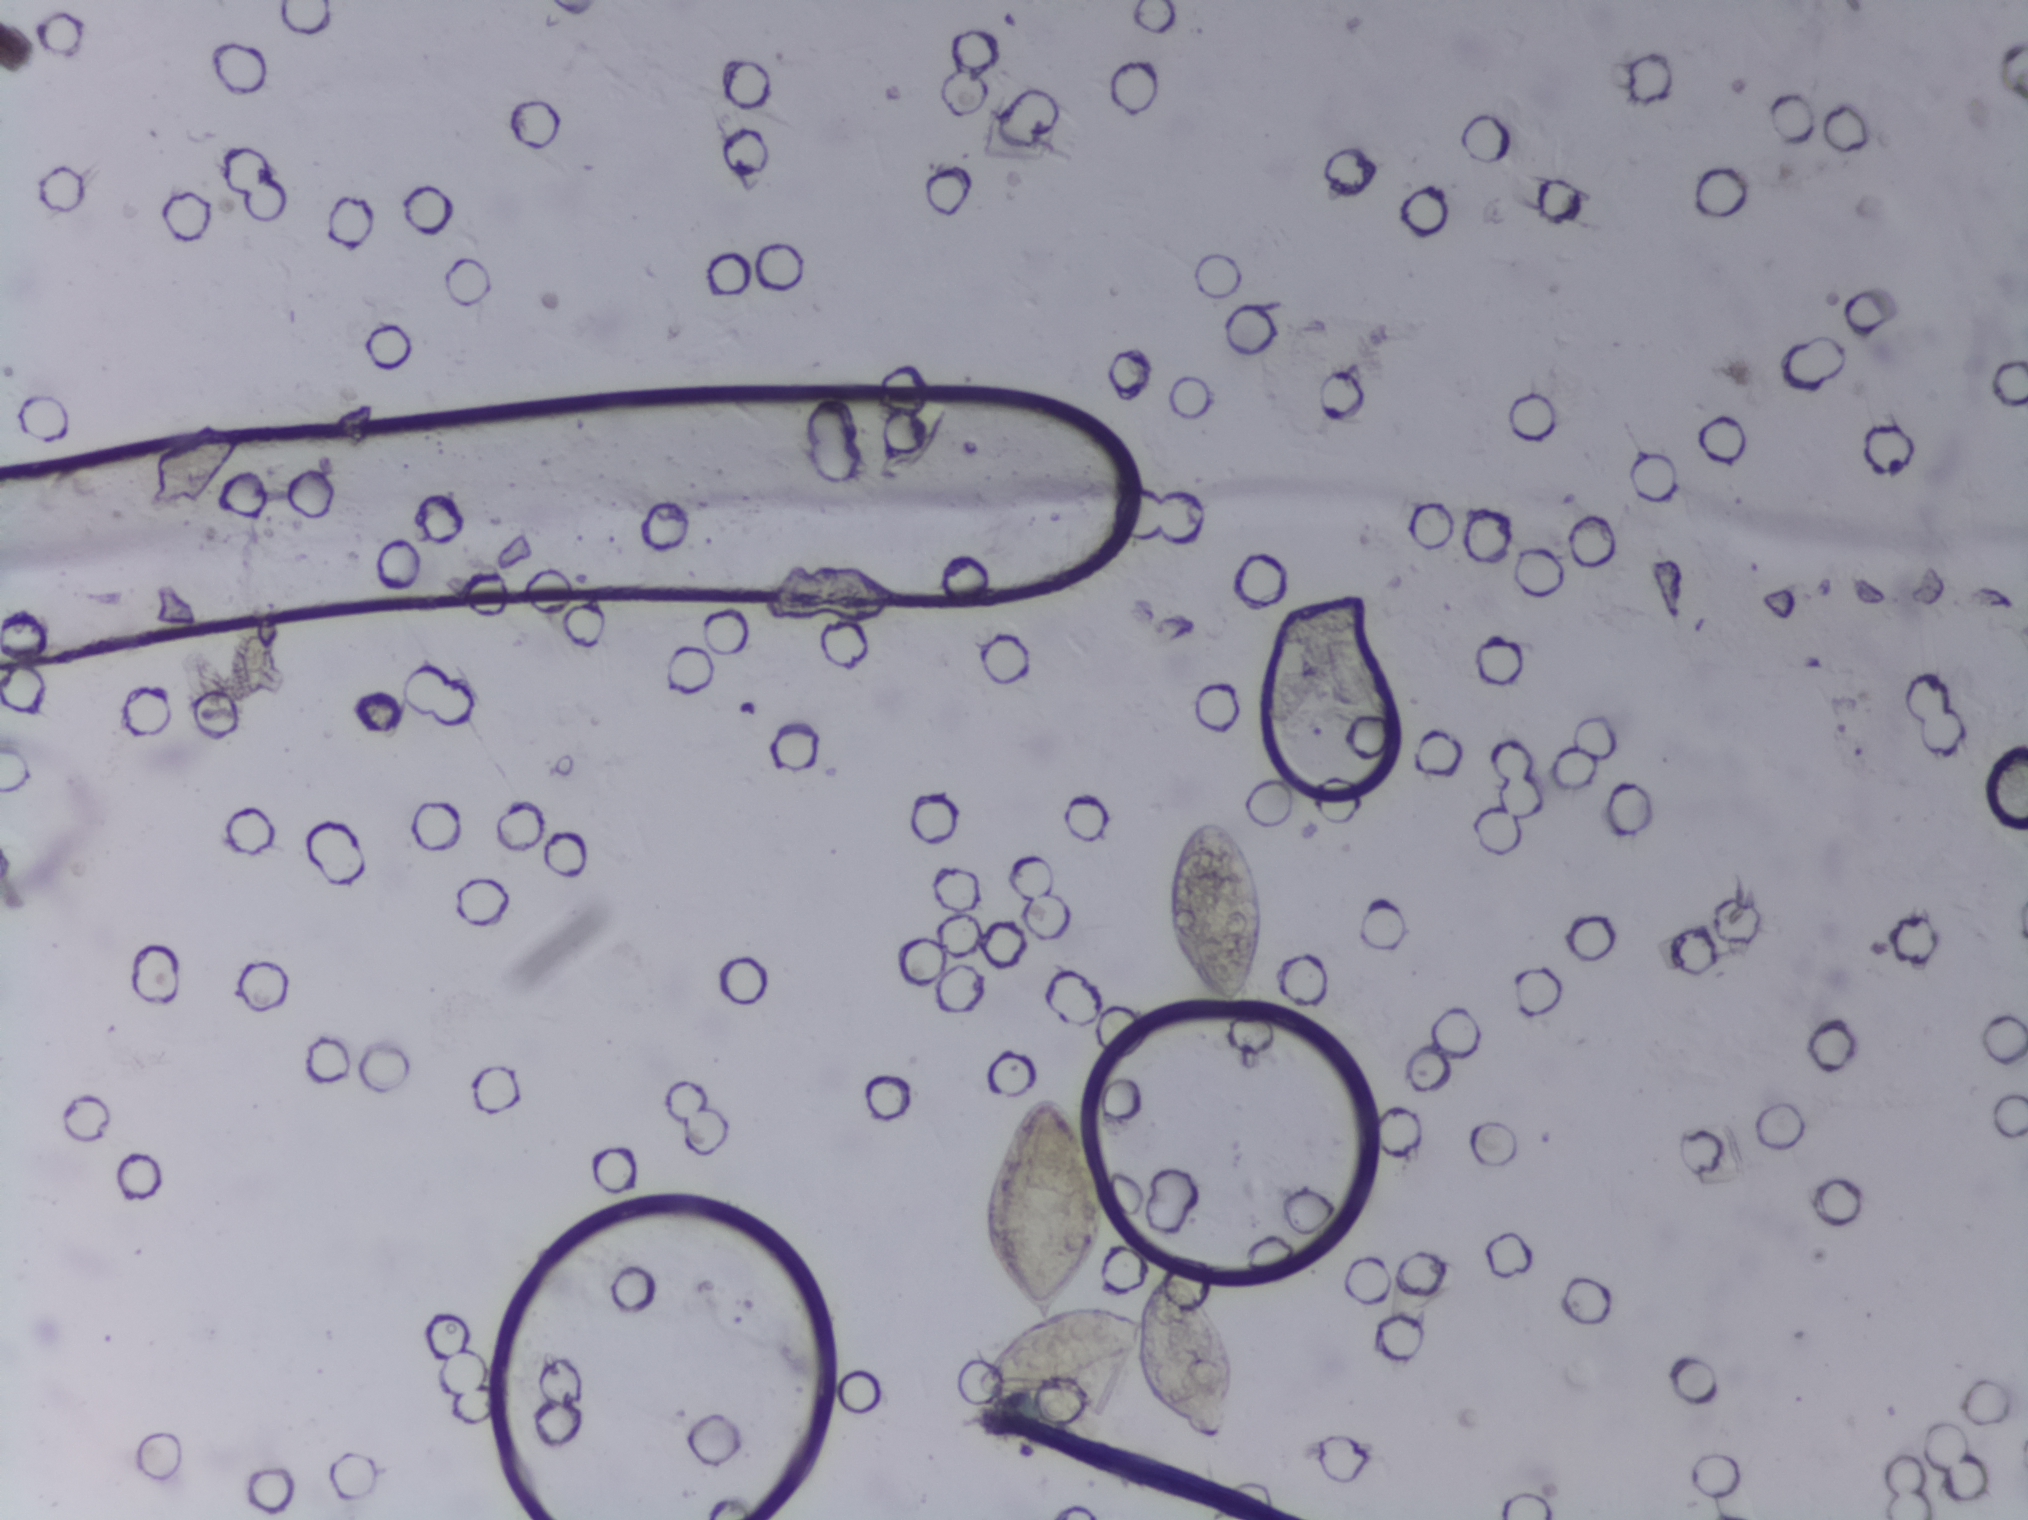
Microscope photograph (4× objective) of a membrane that a urine sample was filtered through.
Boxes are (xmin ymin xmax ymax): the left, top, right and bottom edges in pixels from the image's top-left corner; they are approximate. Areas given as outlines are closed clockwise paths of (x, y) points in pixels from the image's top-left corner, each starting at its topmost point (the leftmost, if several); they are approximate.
Areas outlined as Schistosoma eggs: outline (1053, 1089), (1068, 1094), (1085, 1124), (1112, 1197), (1101, 1250), (1060, 1304), (1103, 1295), (1128, 1308), (1145, 1279), (1164, 1267), (1192, 1283), (1235, 1336), (1242, 1362), (1240, 1393), (1211, 1444), (1151, 1416), (1125, 1381), (1076, 1402), (984, 1402), (967, 1390), (977, 1359), (1034, 1316), (989, 1272), (981, 1250), (981, 1187), (1017, 1115) (eggs clustered together); box (xmin=1161 ymin=811 xmax=1274 ymax=1008). A single outlined area may contain several eggs.